Urine filtration membrane under a 4× objective, photographed by an automated digital microscope. Field of view: about 1.5 mm wide and 1.1 mm high.
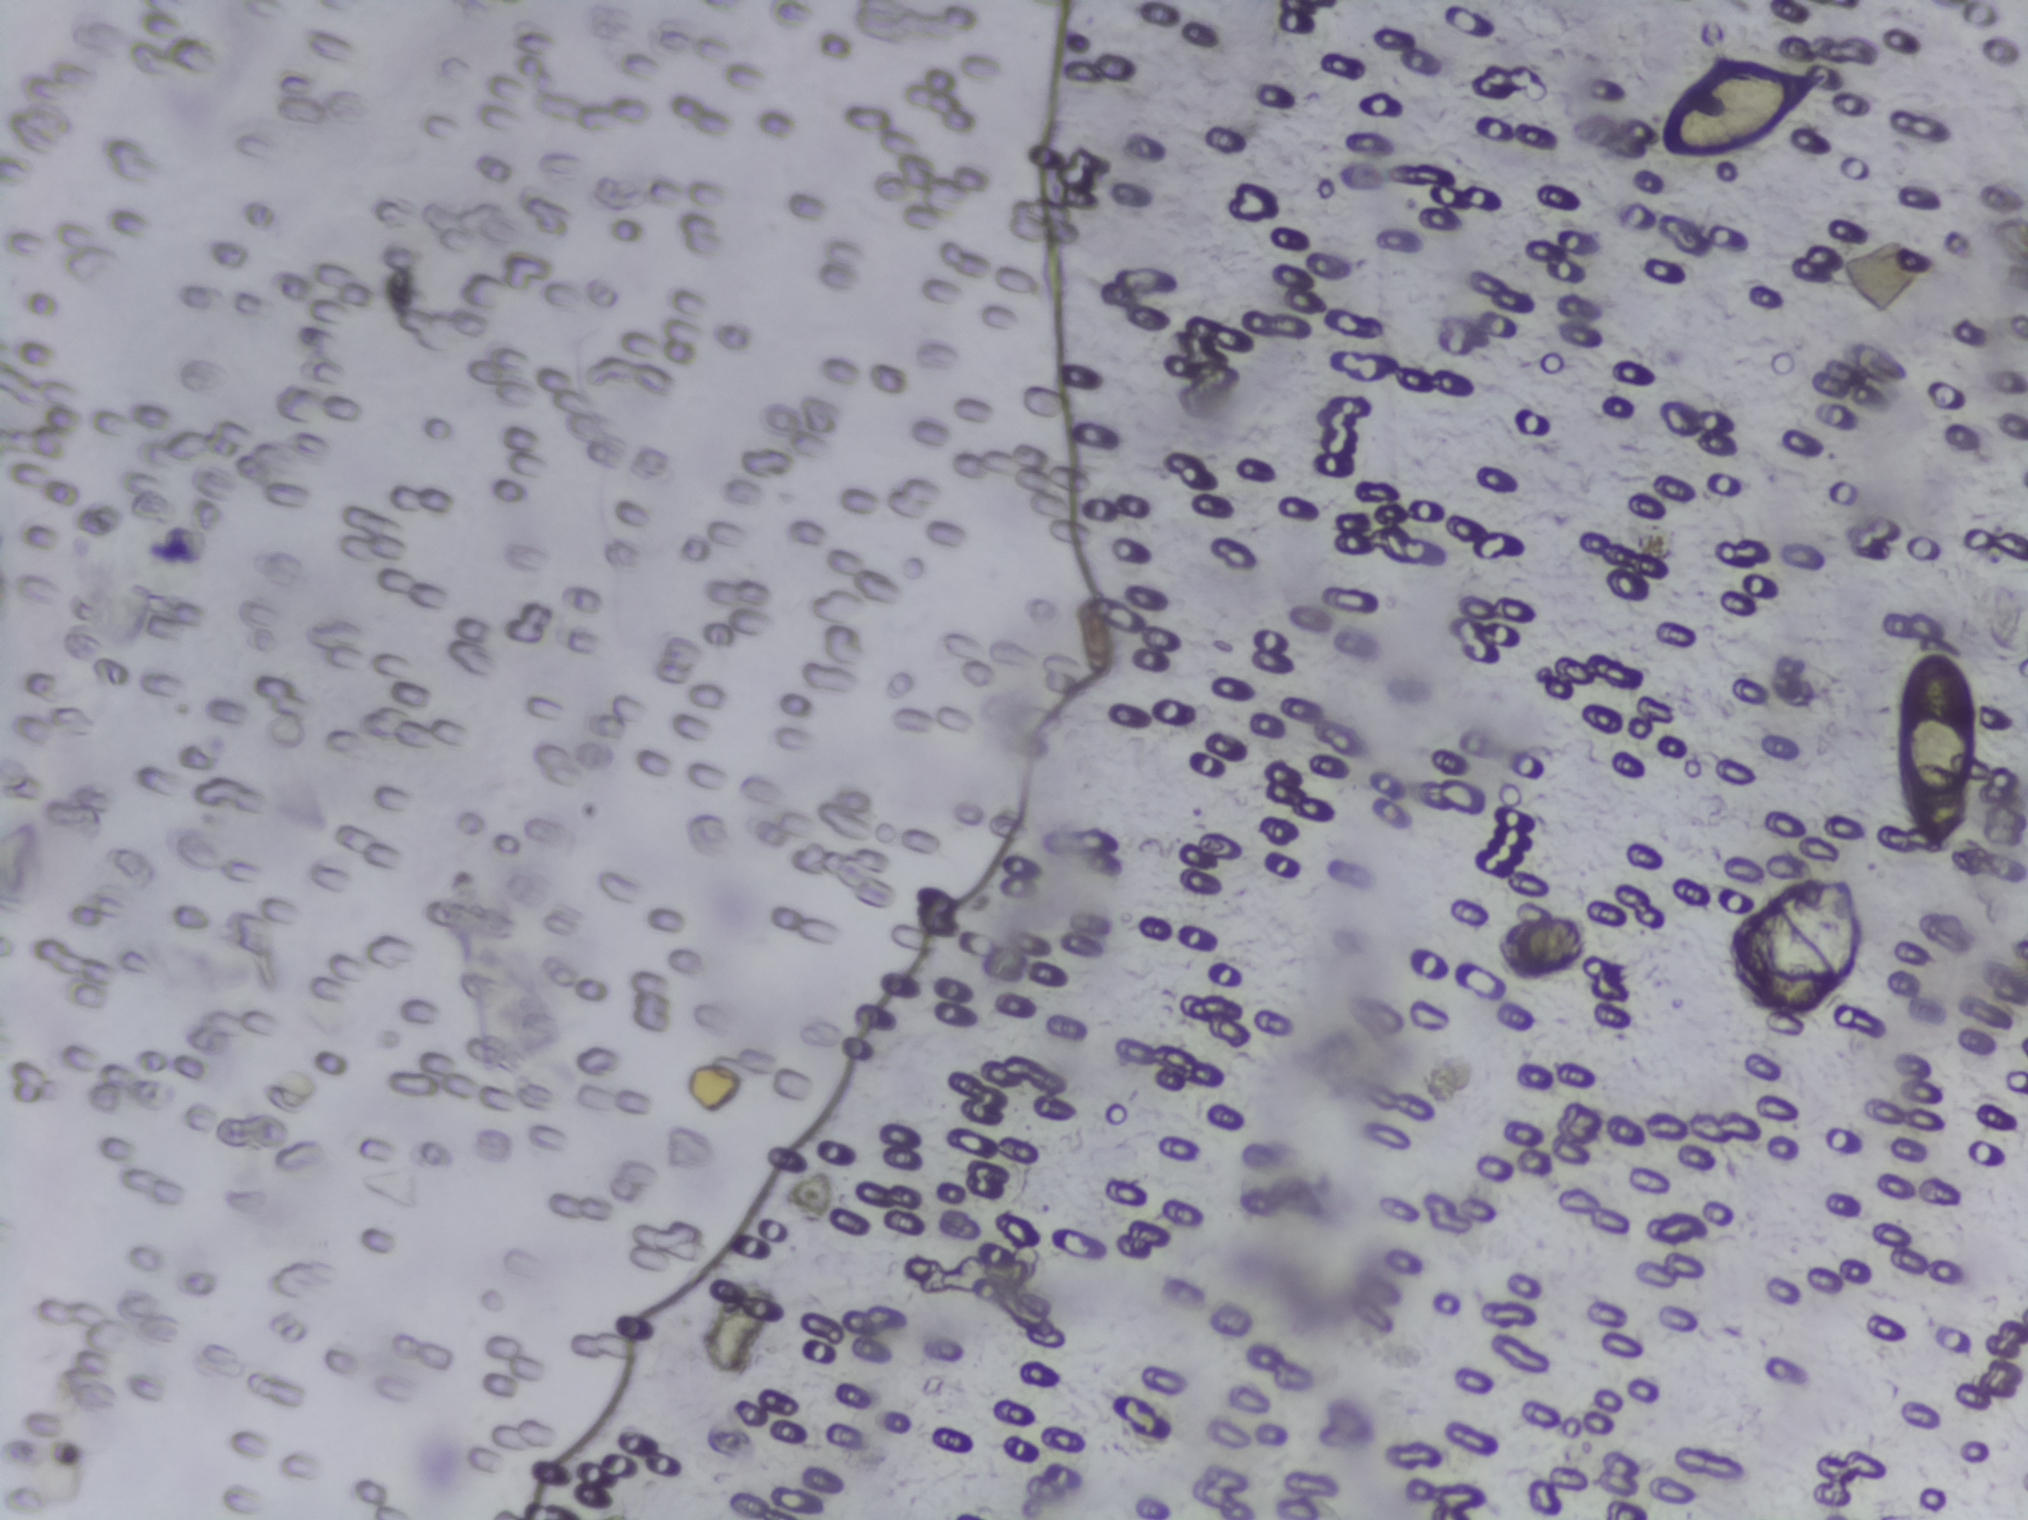
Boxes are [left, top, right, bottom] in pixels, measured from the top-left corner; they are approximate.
Schistosoma eggs, outlined areas: [1655, 58, 1838, 161]; [1885, 647, 1977, 857]. A single outlined area may contain several eggs.